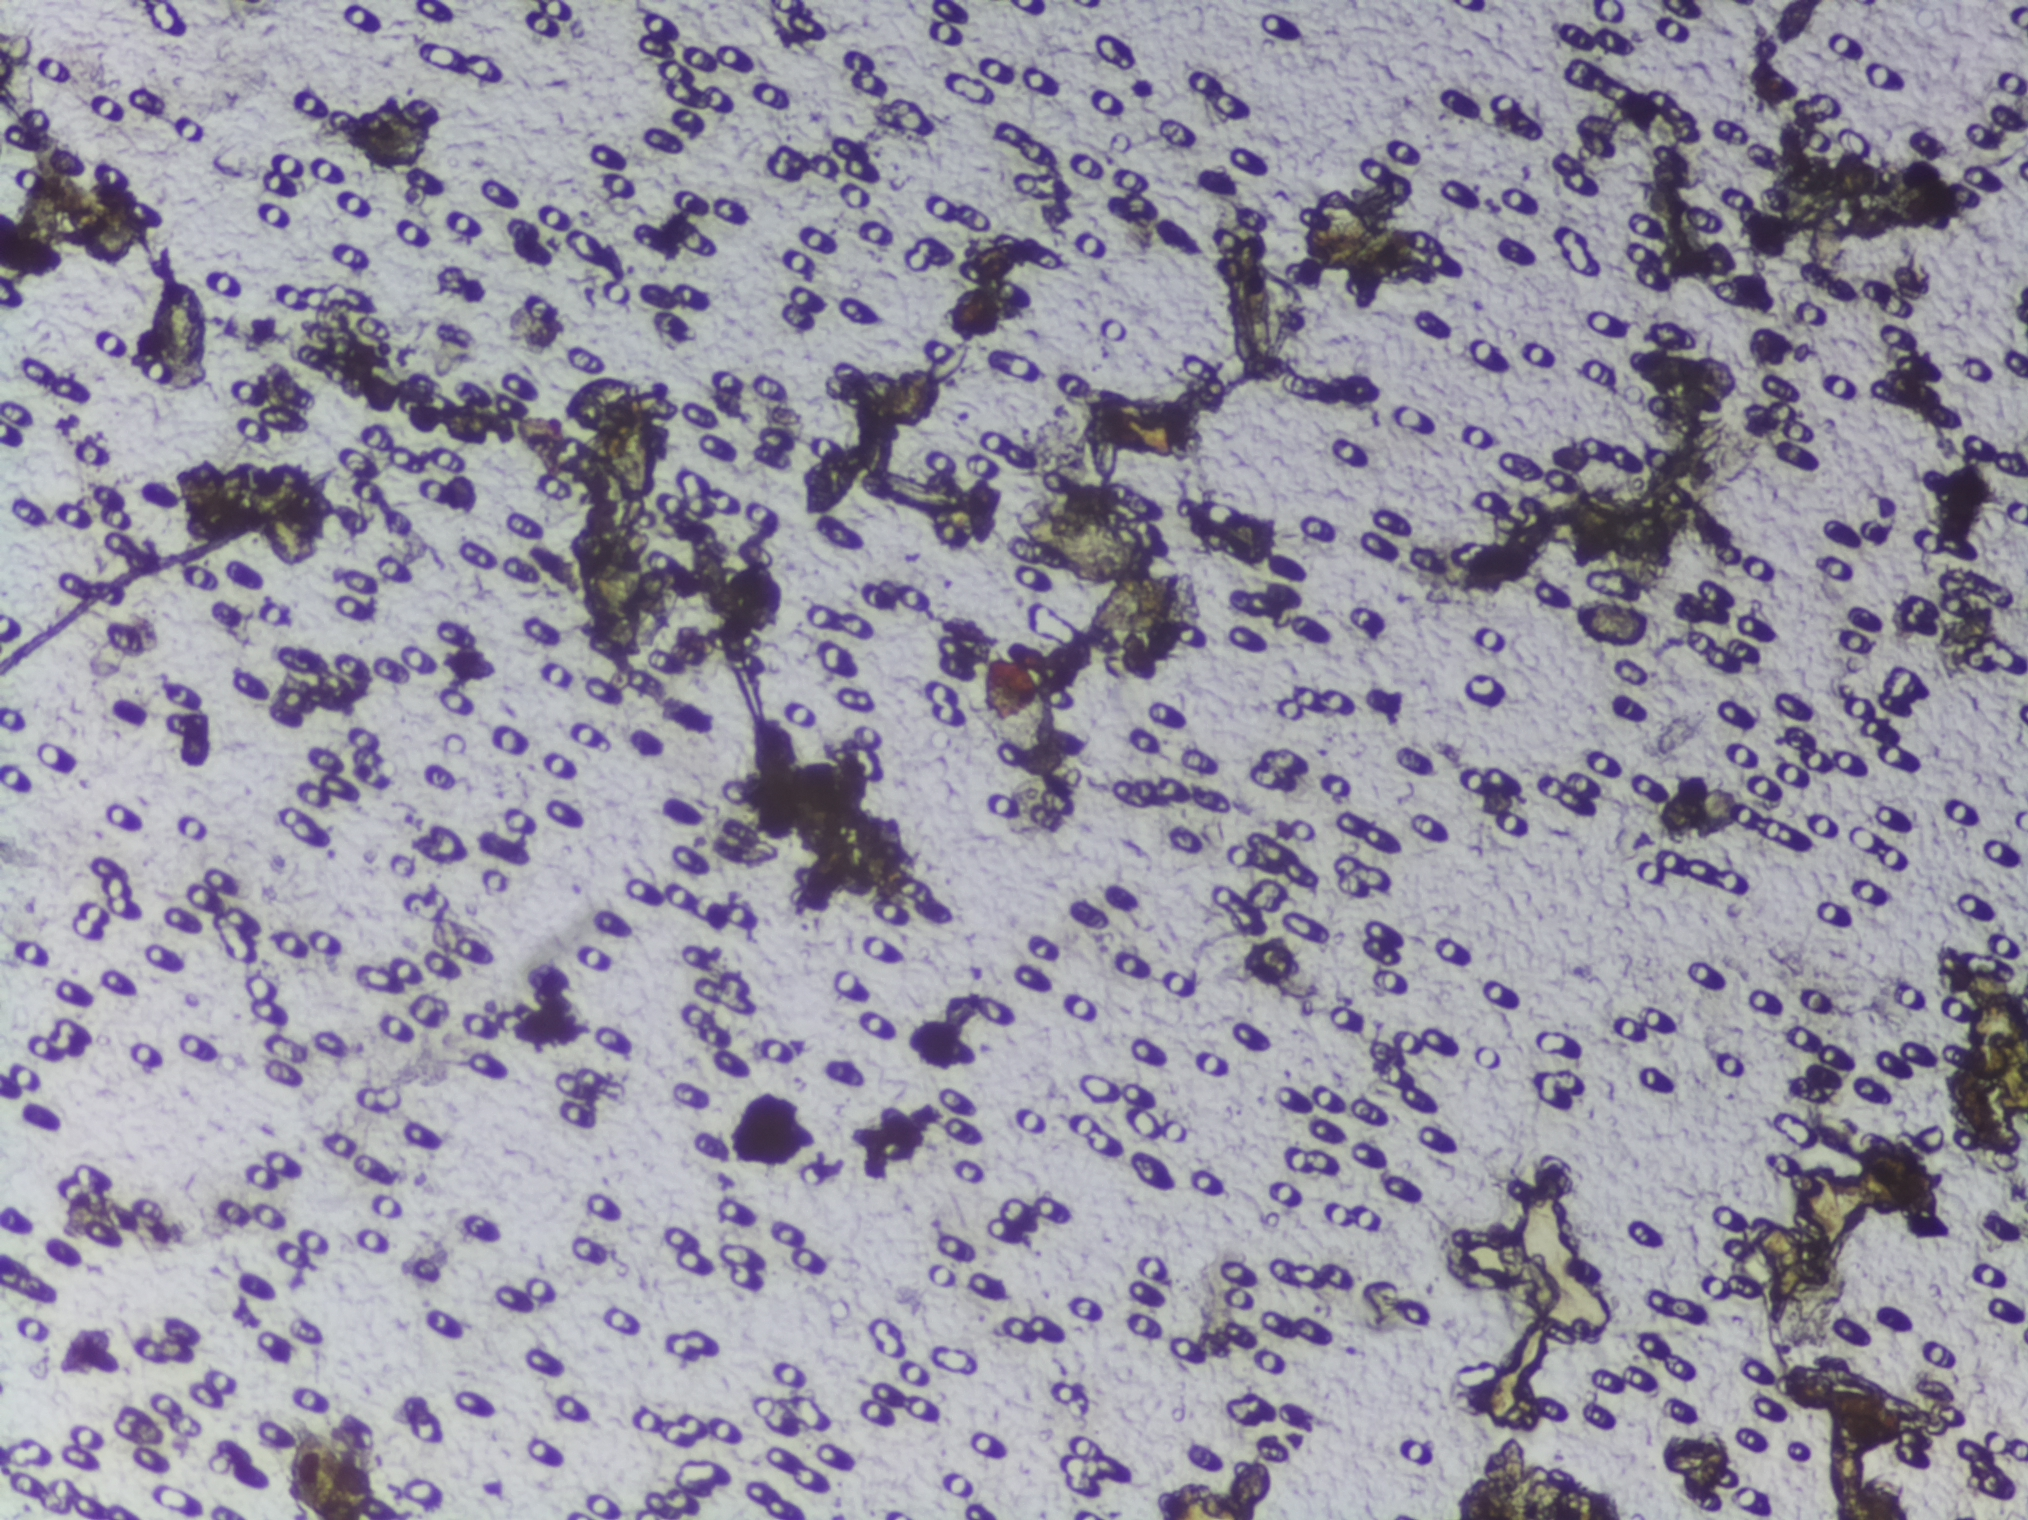
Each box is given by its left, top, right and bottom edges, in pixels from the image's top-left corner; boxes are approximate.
Findings: two areas outlined as Schistosoma eggs. Locations, left to right: (left=132, top=268, right=212, bottom=397); (left=289, top=1425, right=377, bottom=1519) (reaching the bottom edge of the frame). An outlined area can hold more than one egg. Any one outlined egg may, rarely, be S. mansoni rather than S. haematobium.
One field of view of a urine filter membrane, 4× objective, 2028 × 1520 pixels.